Urine filter membrane photographed through a 4× microscope objective.
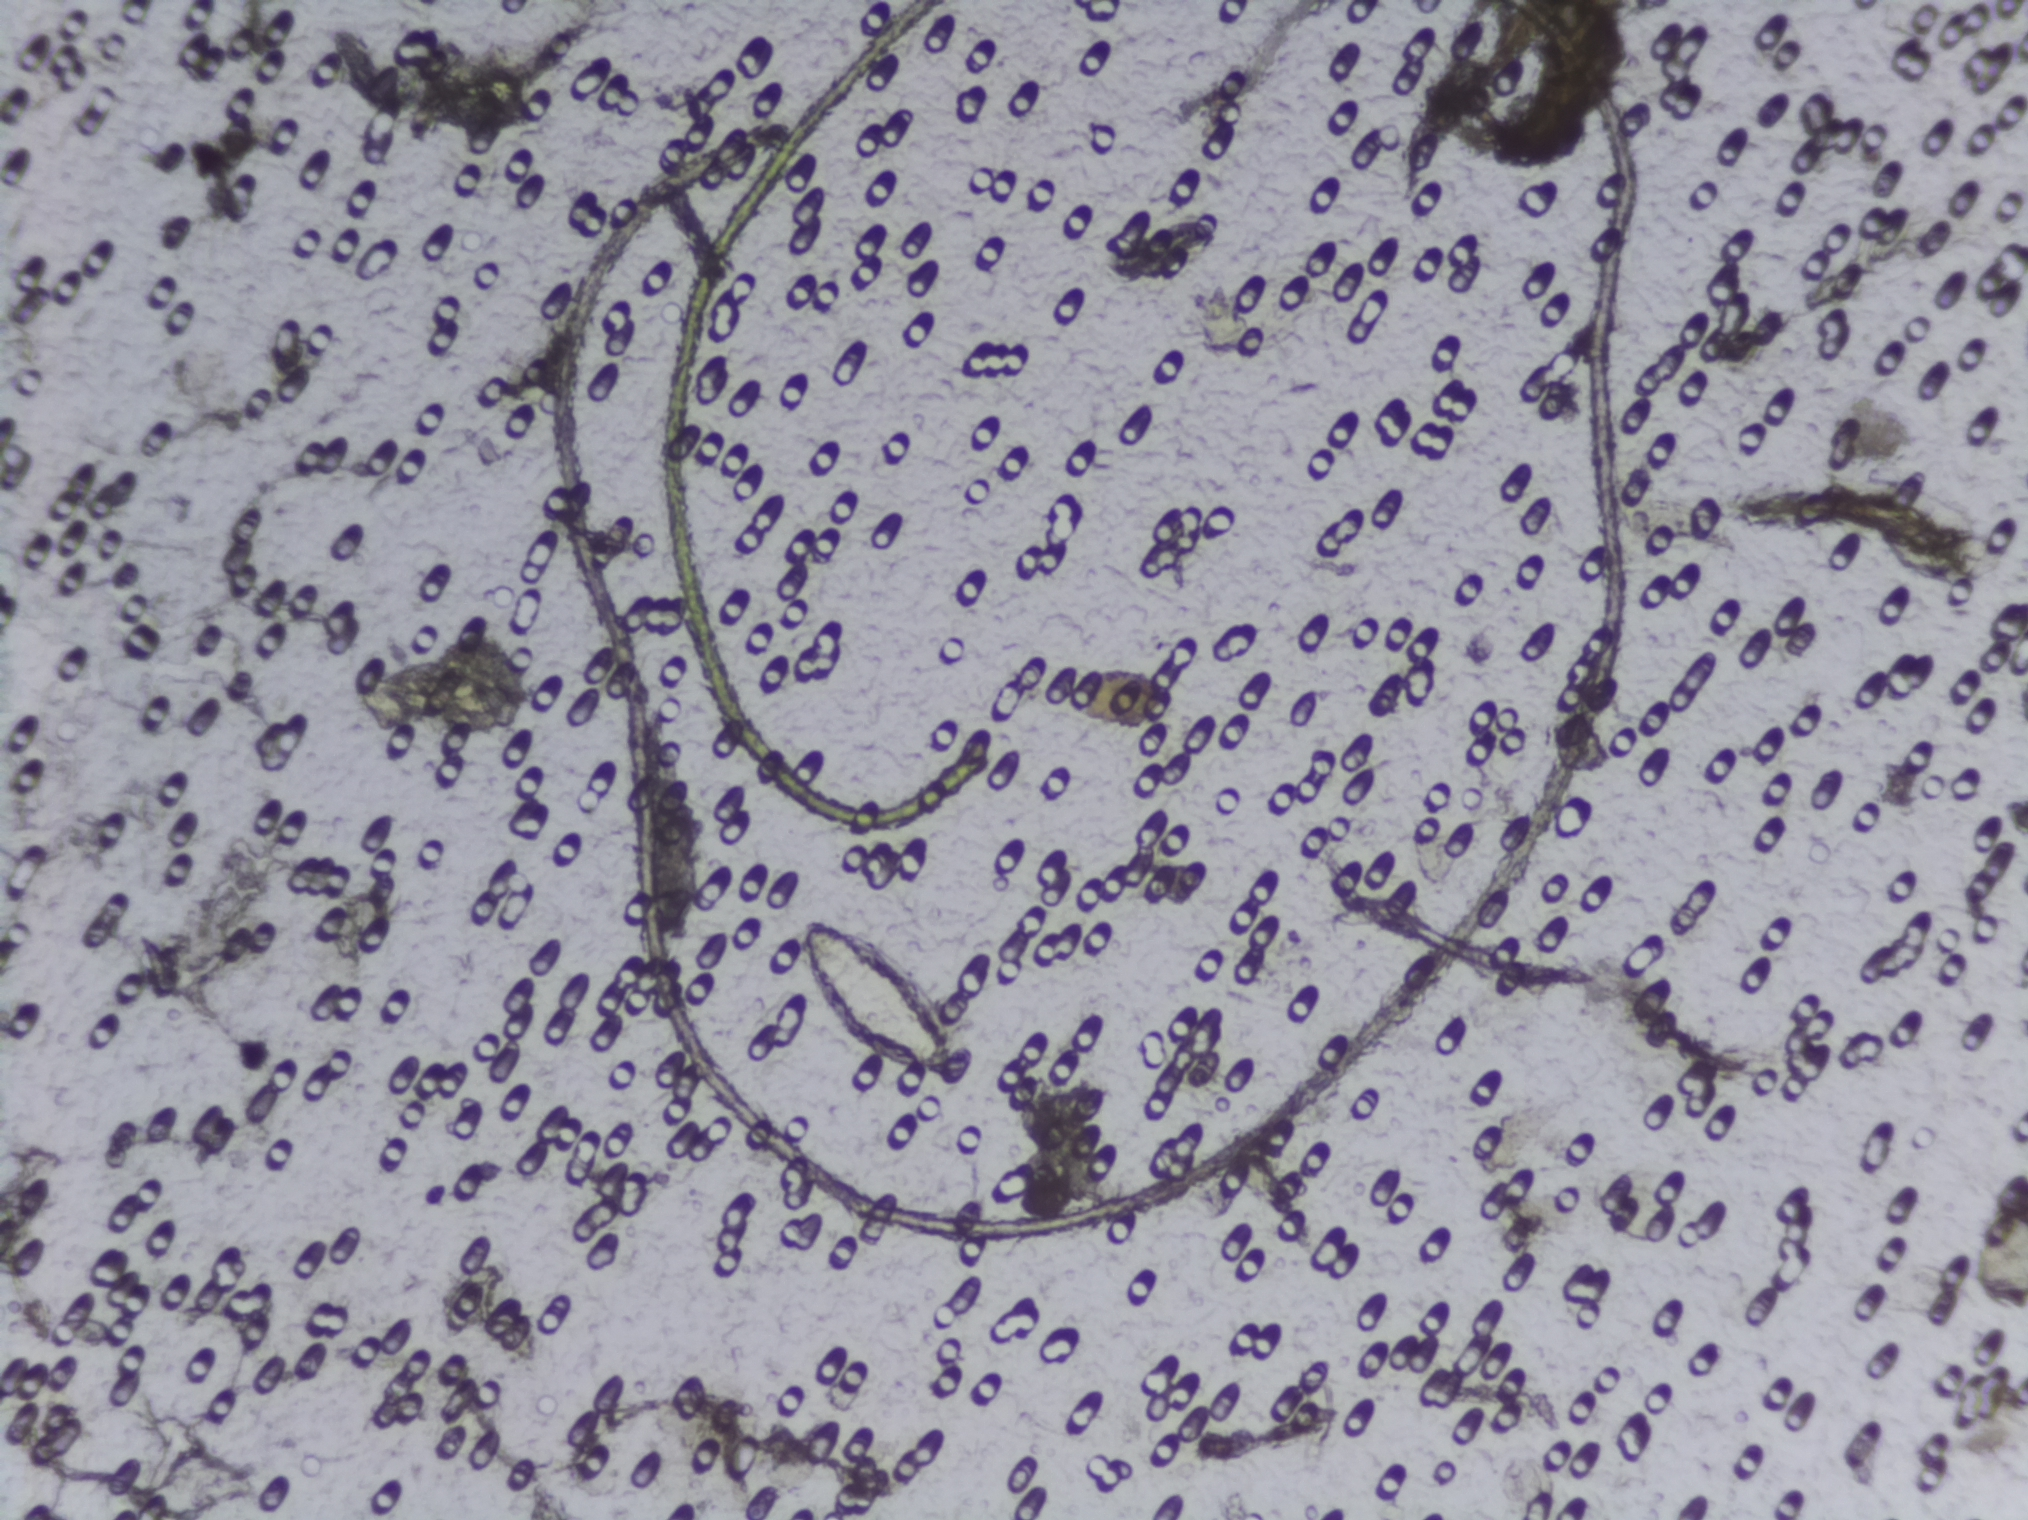
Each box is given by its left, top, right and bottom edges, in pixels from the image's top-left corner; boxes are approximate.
Schistosoma eggs are outlined in the expert annotation at (left=793, top=915, right=968, bottom=1083). About 0.6% of the image's pixels are marked (the marked pixels themselves, not the box around them). Eggs that touch can end up inside the same outlined area. Any one outlined egg may, rarely, be S. mansoni rather than S. haematobium.